Photograph from an automated digital microscope: urine filter membrane, 4× objective.
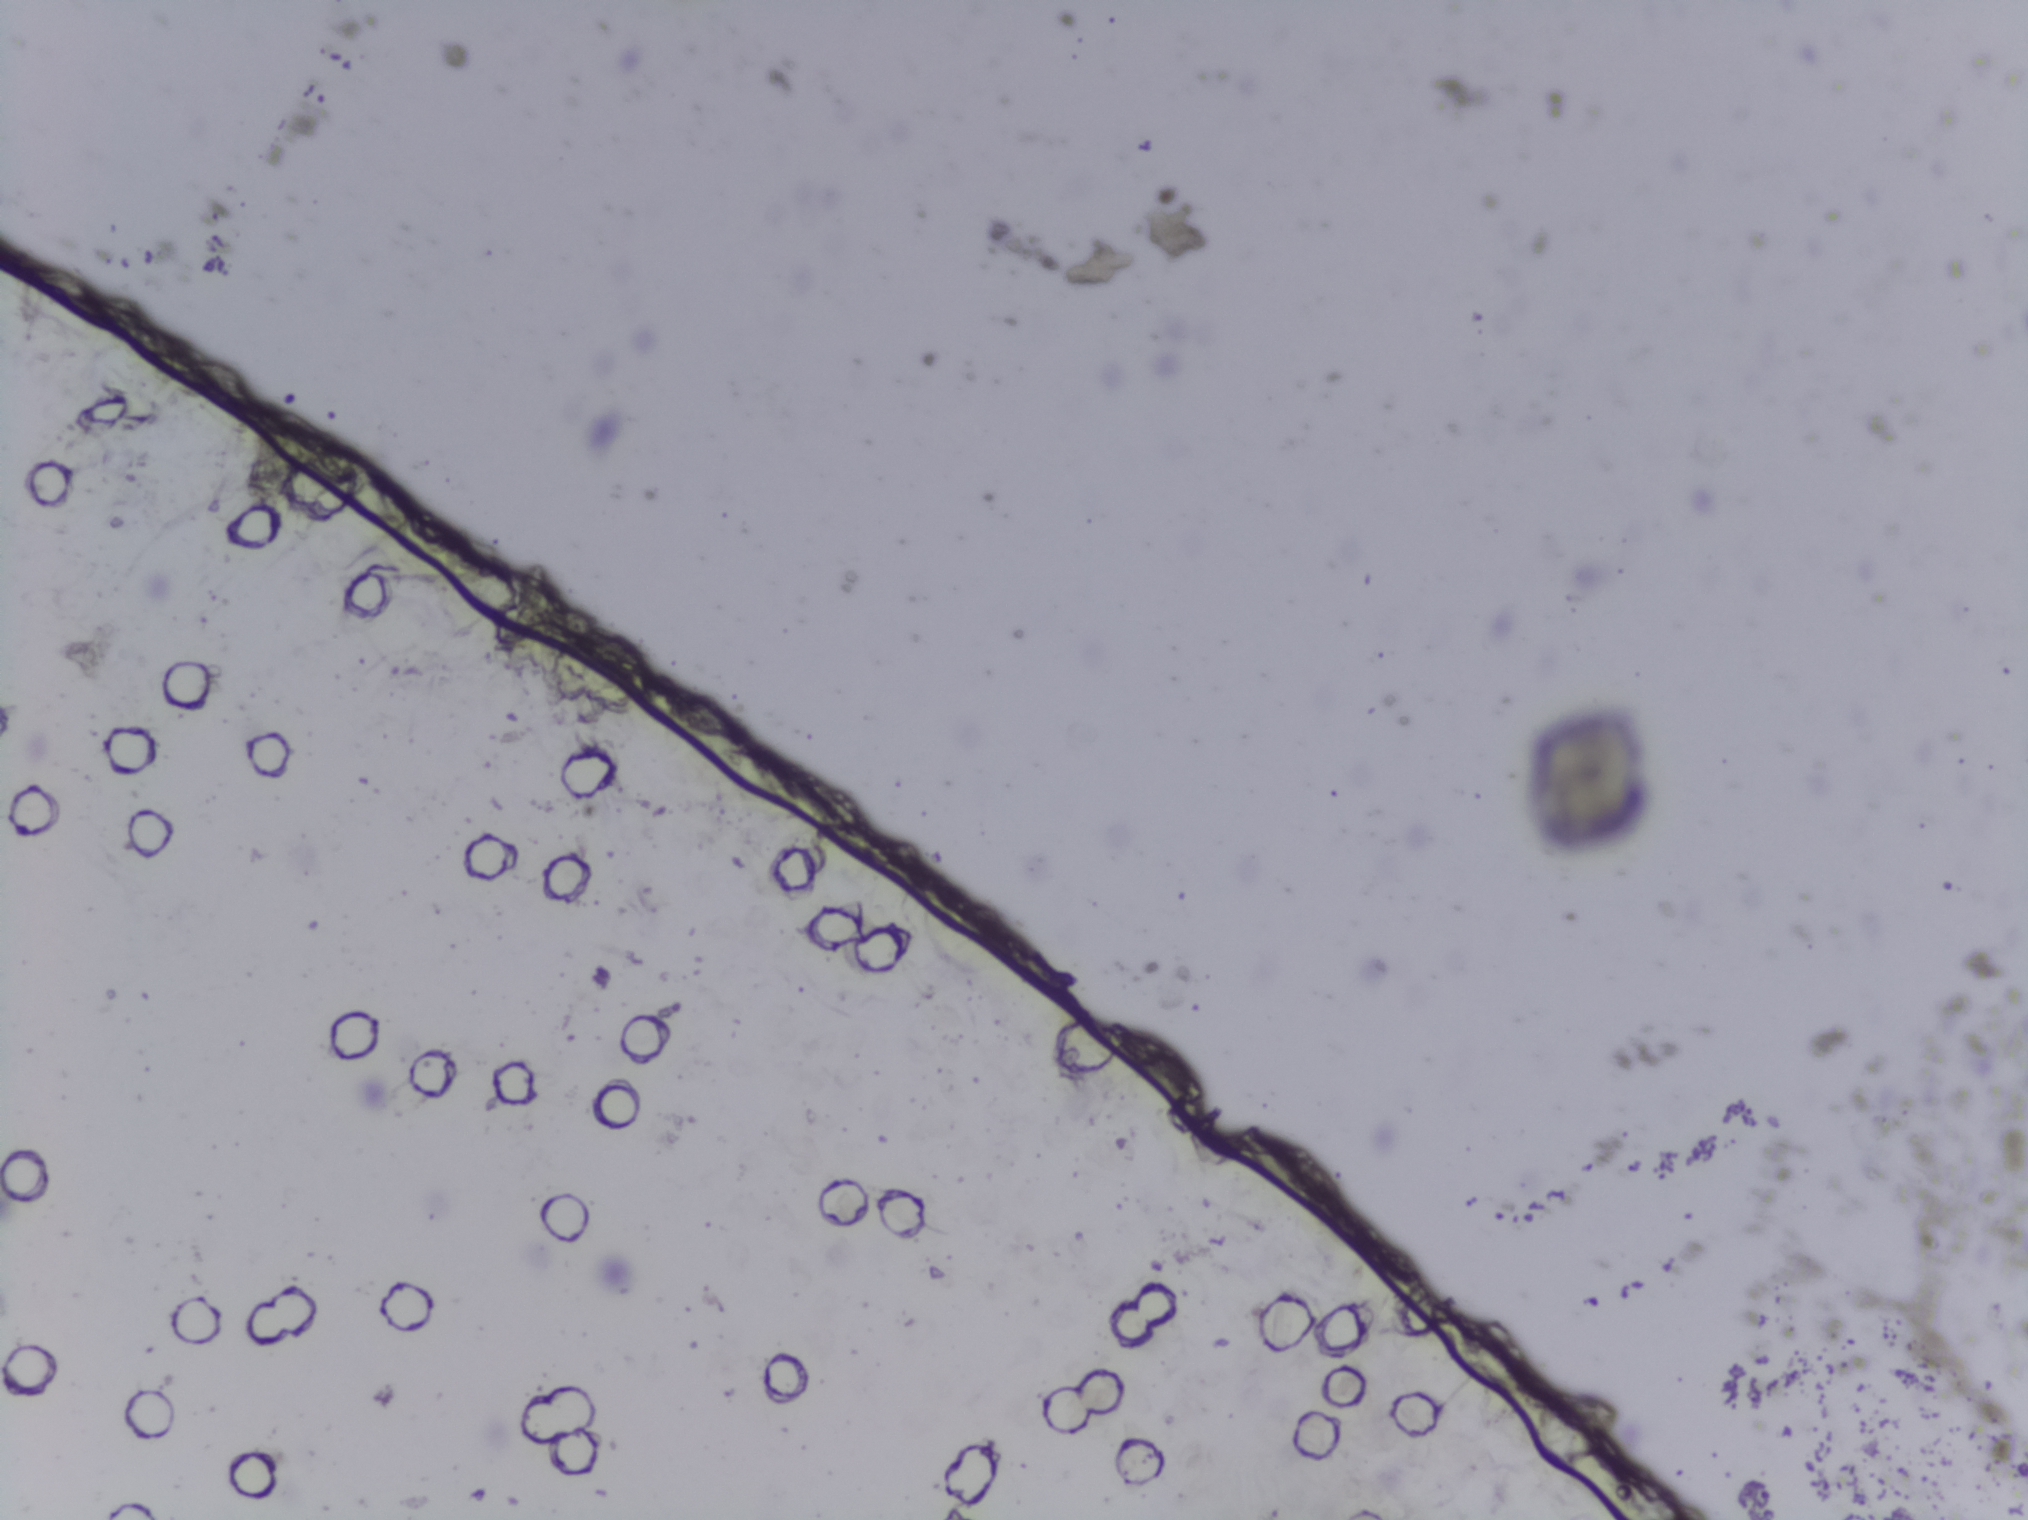
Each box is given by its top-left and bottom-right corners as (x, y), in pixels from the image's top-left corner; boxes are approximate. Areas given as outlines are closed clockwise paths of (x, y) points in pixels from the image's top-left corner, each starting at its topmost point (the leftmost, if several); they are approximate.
No Schistosoma egg is outlined in this image's expert annotation.